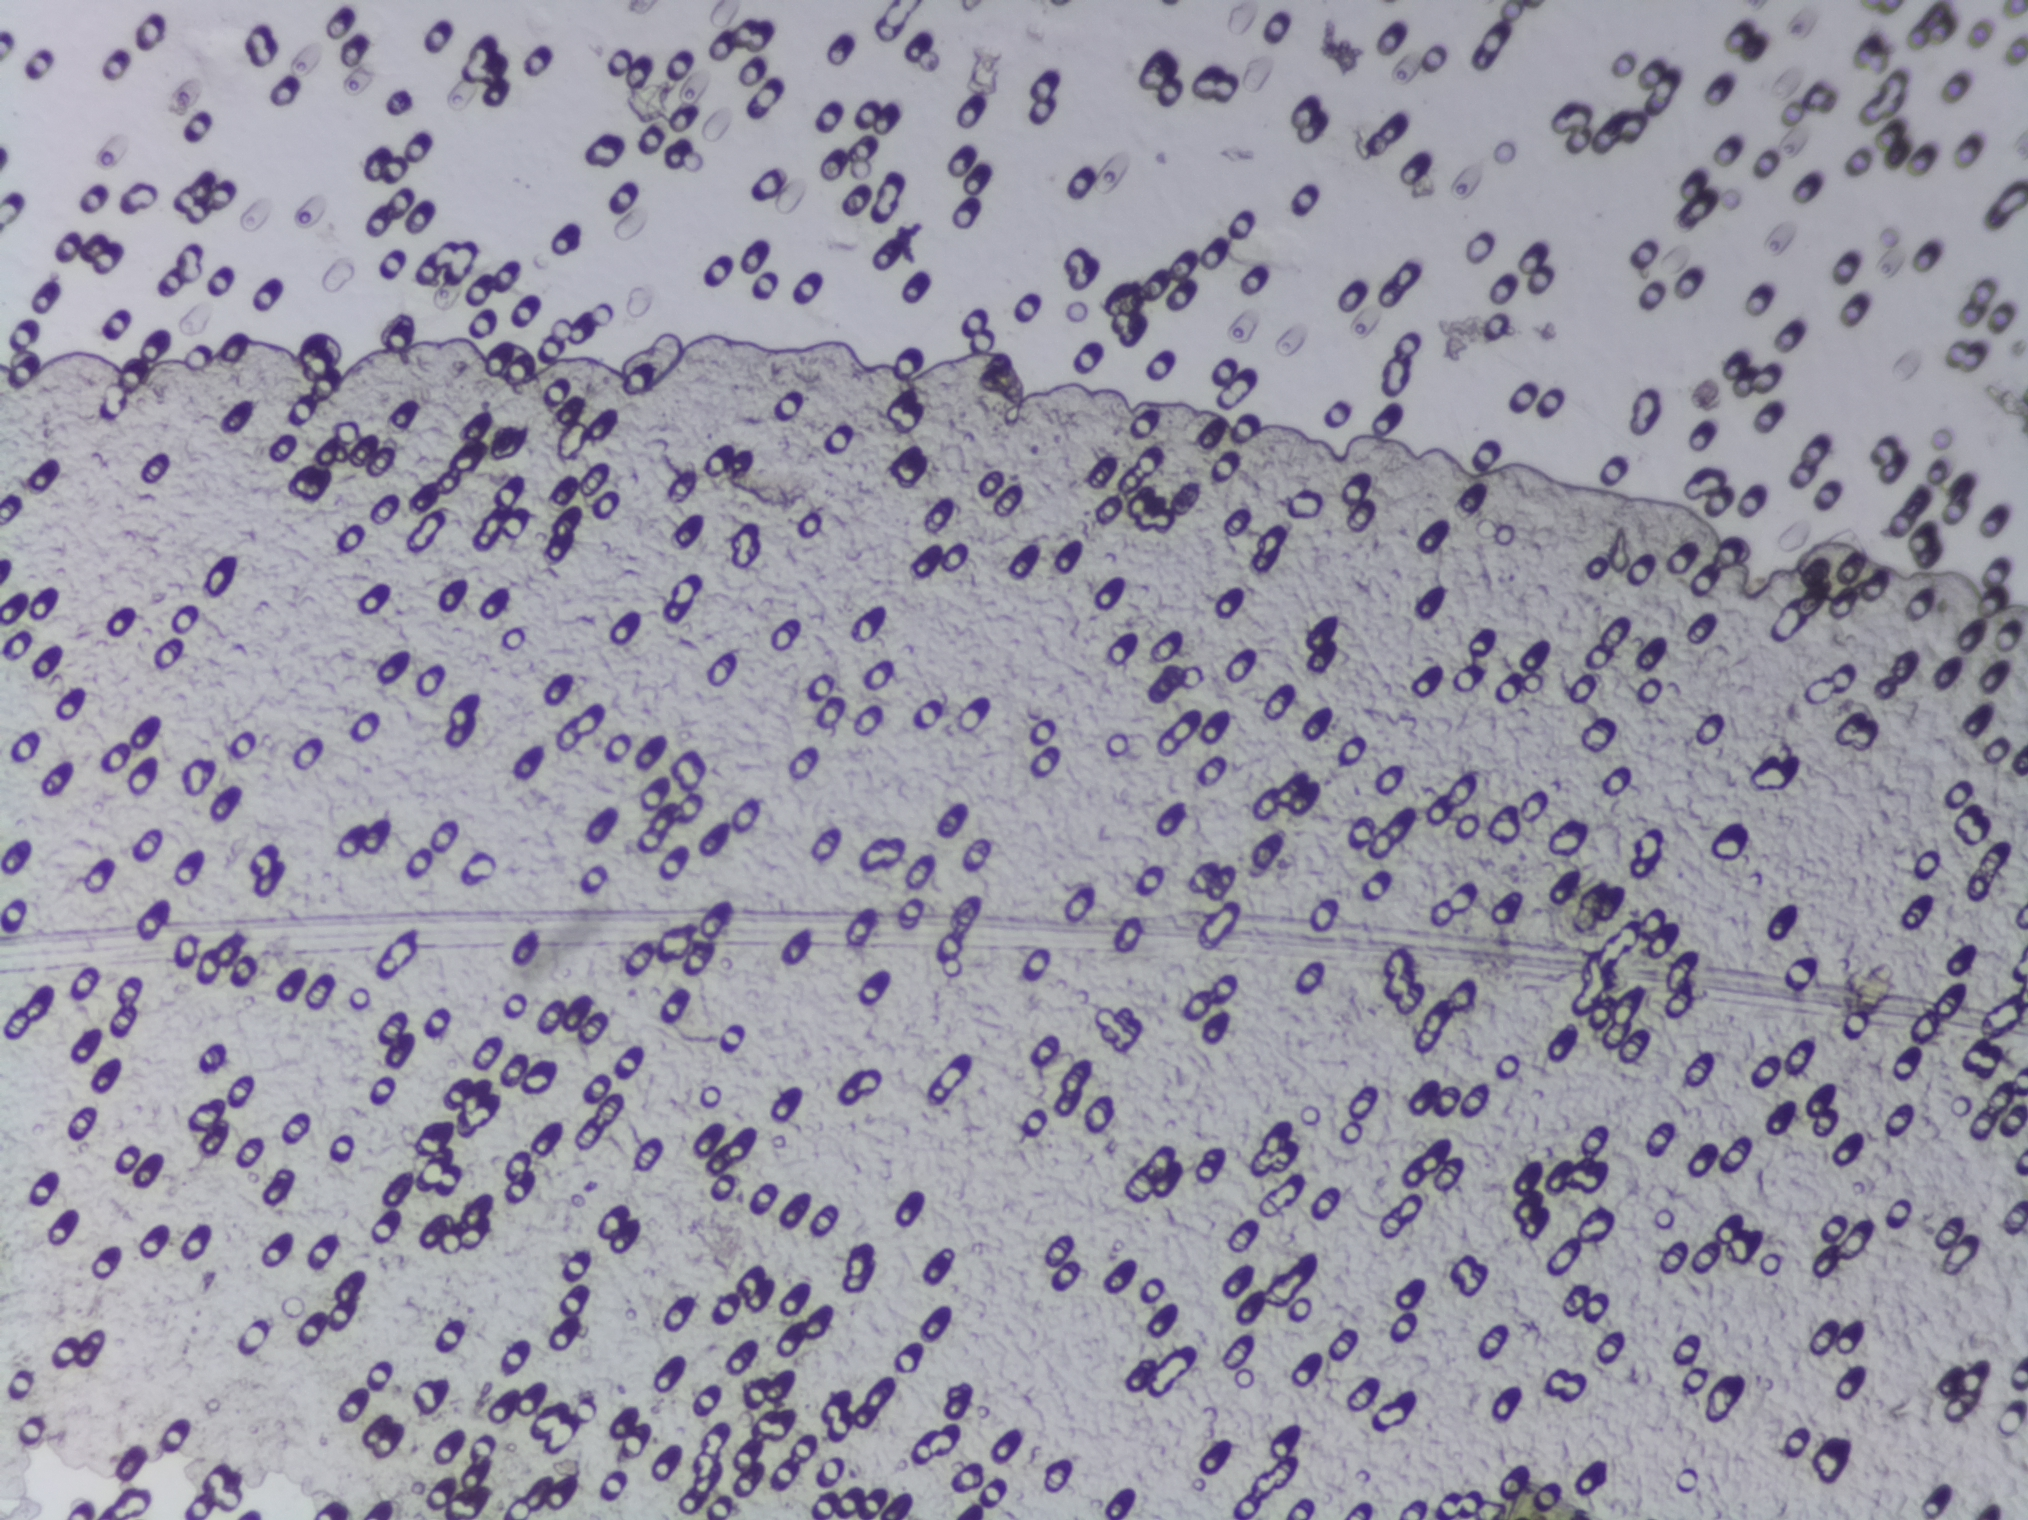
Urine filter membrane photographed through a 4× microscope objective. Field of view: about 1.5 mm wide and 1.1 mm high.
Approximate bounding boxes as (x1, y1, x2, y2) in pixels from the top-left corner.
No area of this image was outlined as a Schistosoma egg.